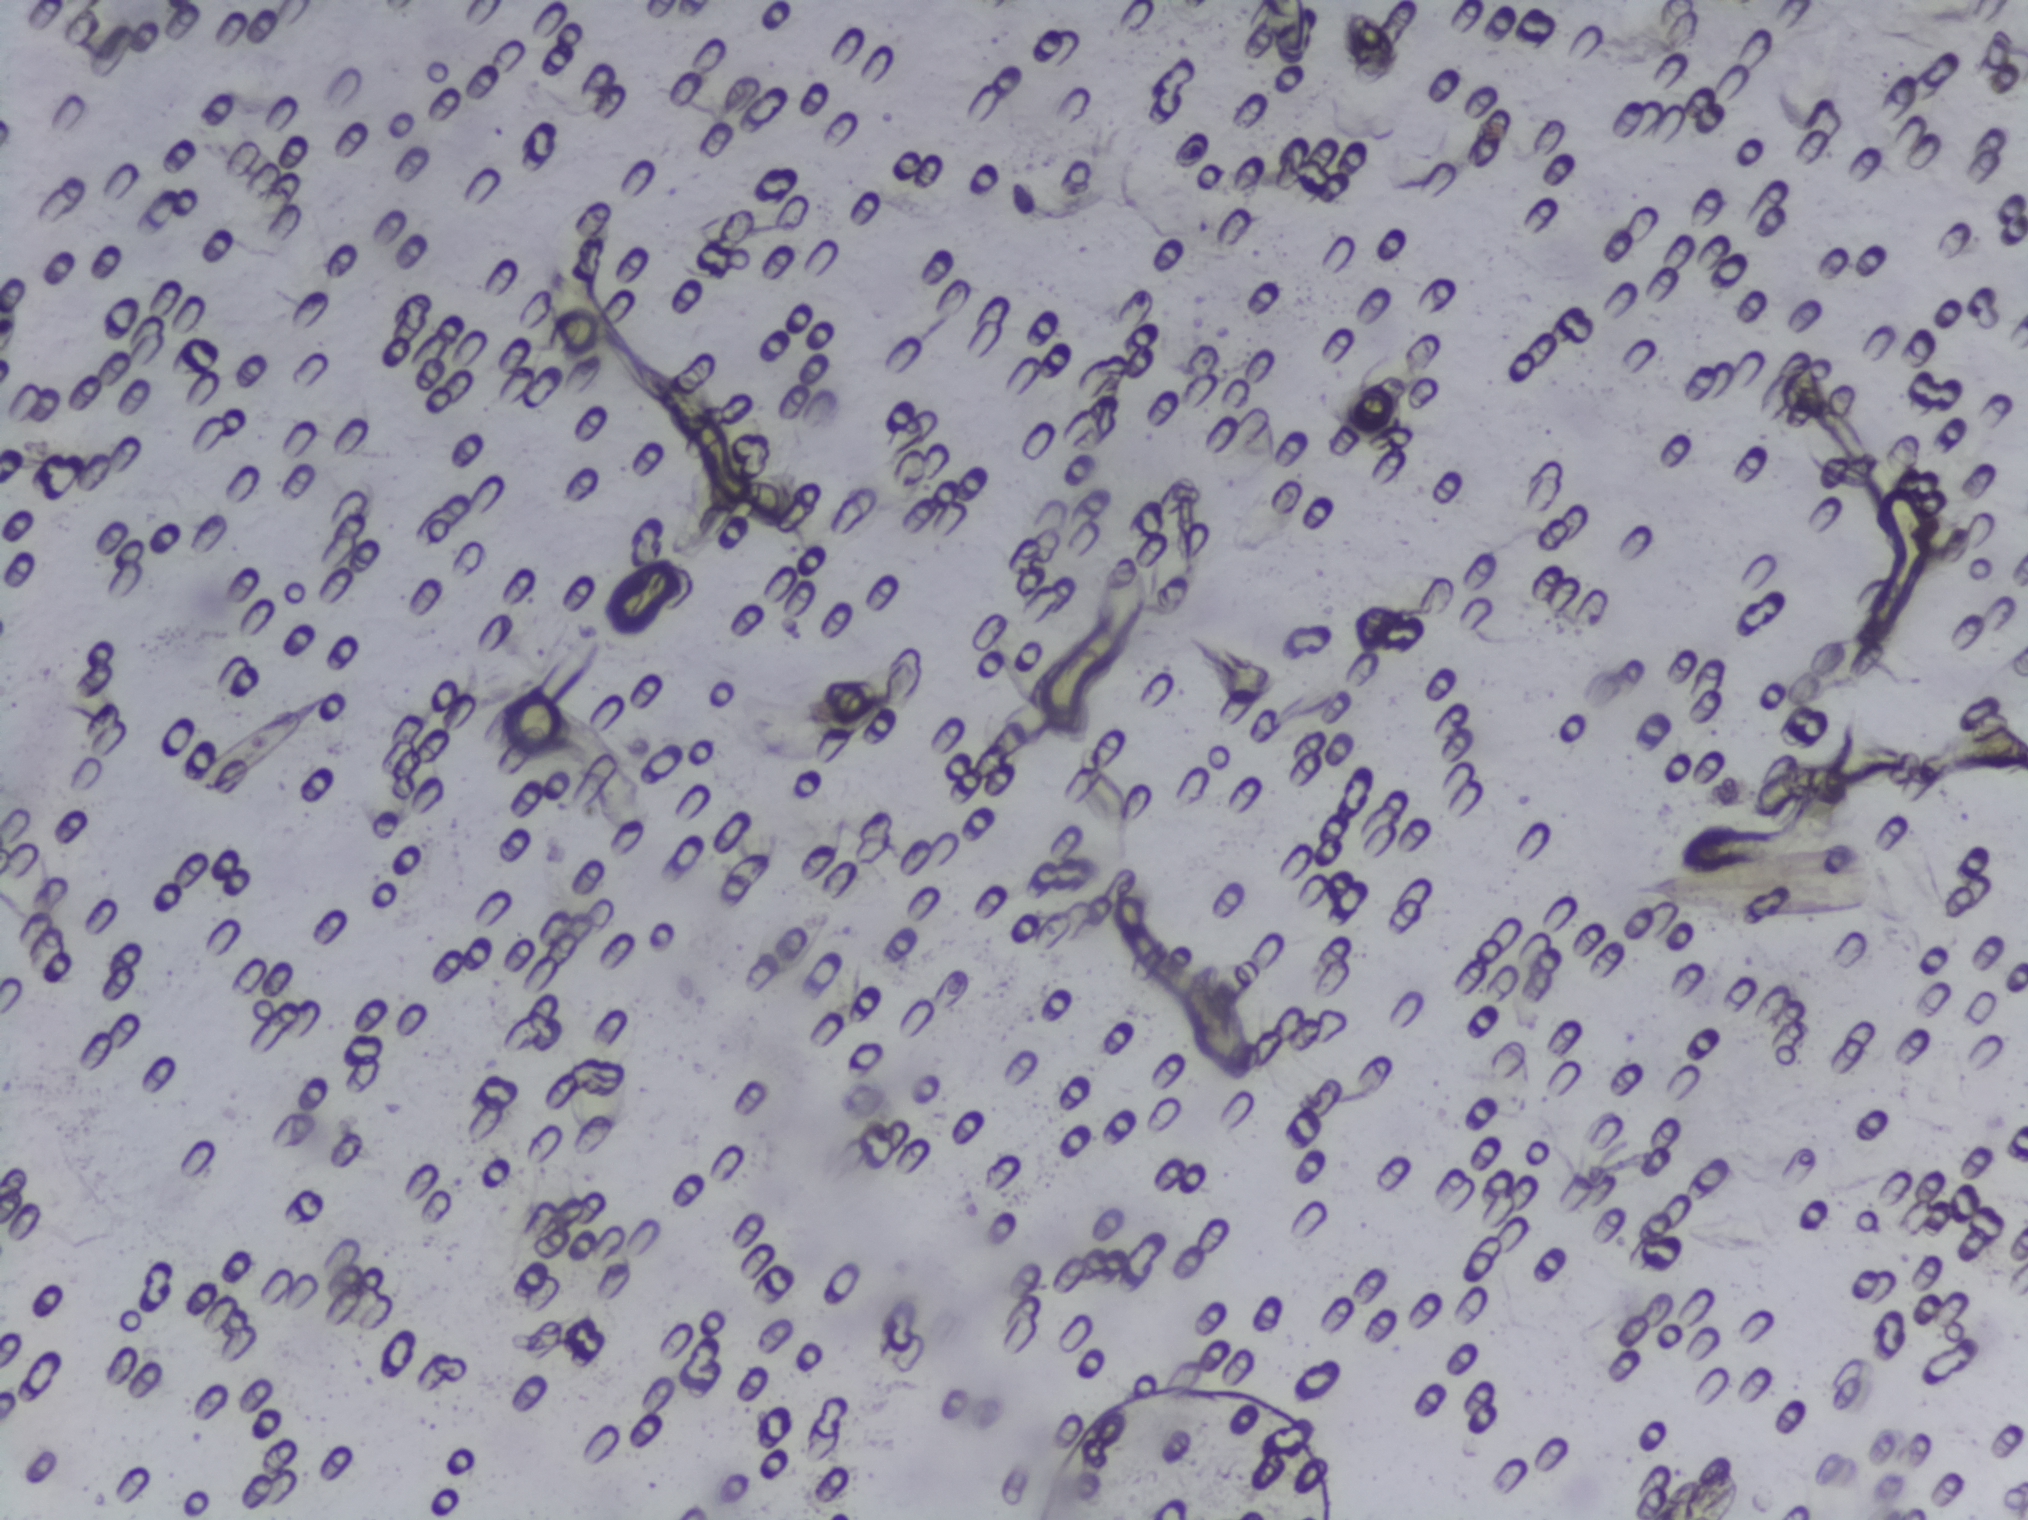
Photomicrograph of a urine filtration membrane, 4× objective.
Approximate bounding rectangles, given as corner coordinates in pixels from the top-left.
The expert annotation outlines no Schistosoma egg in this image.